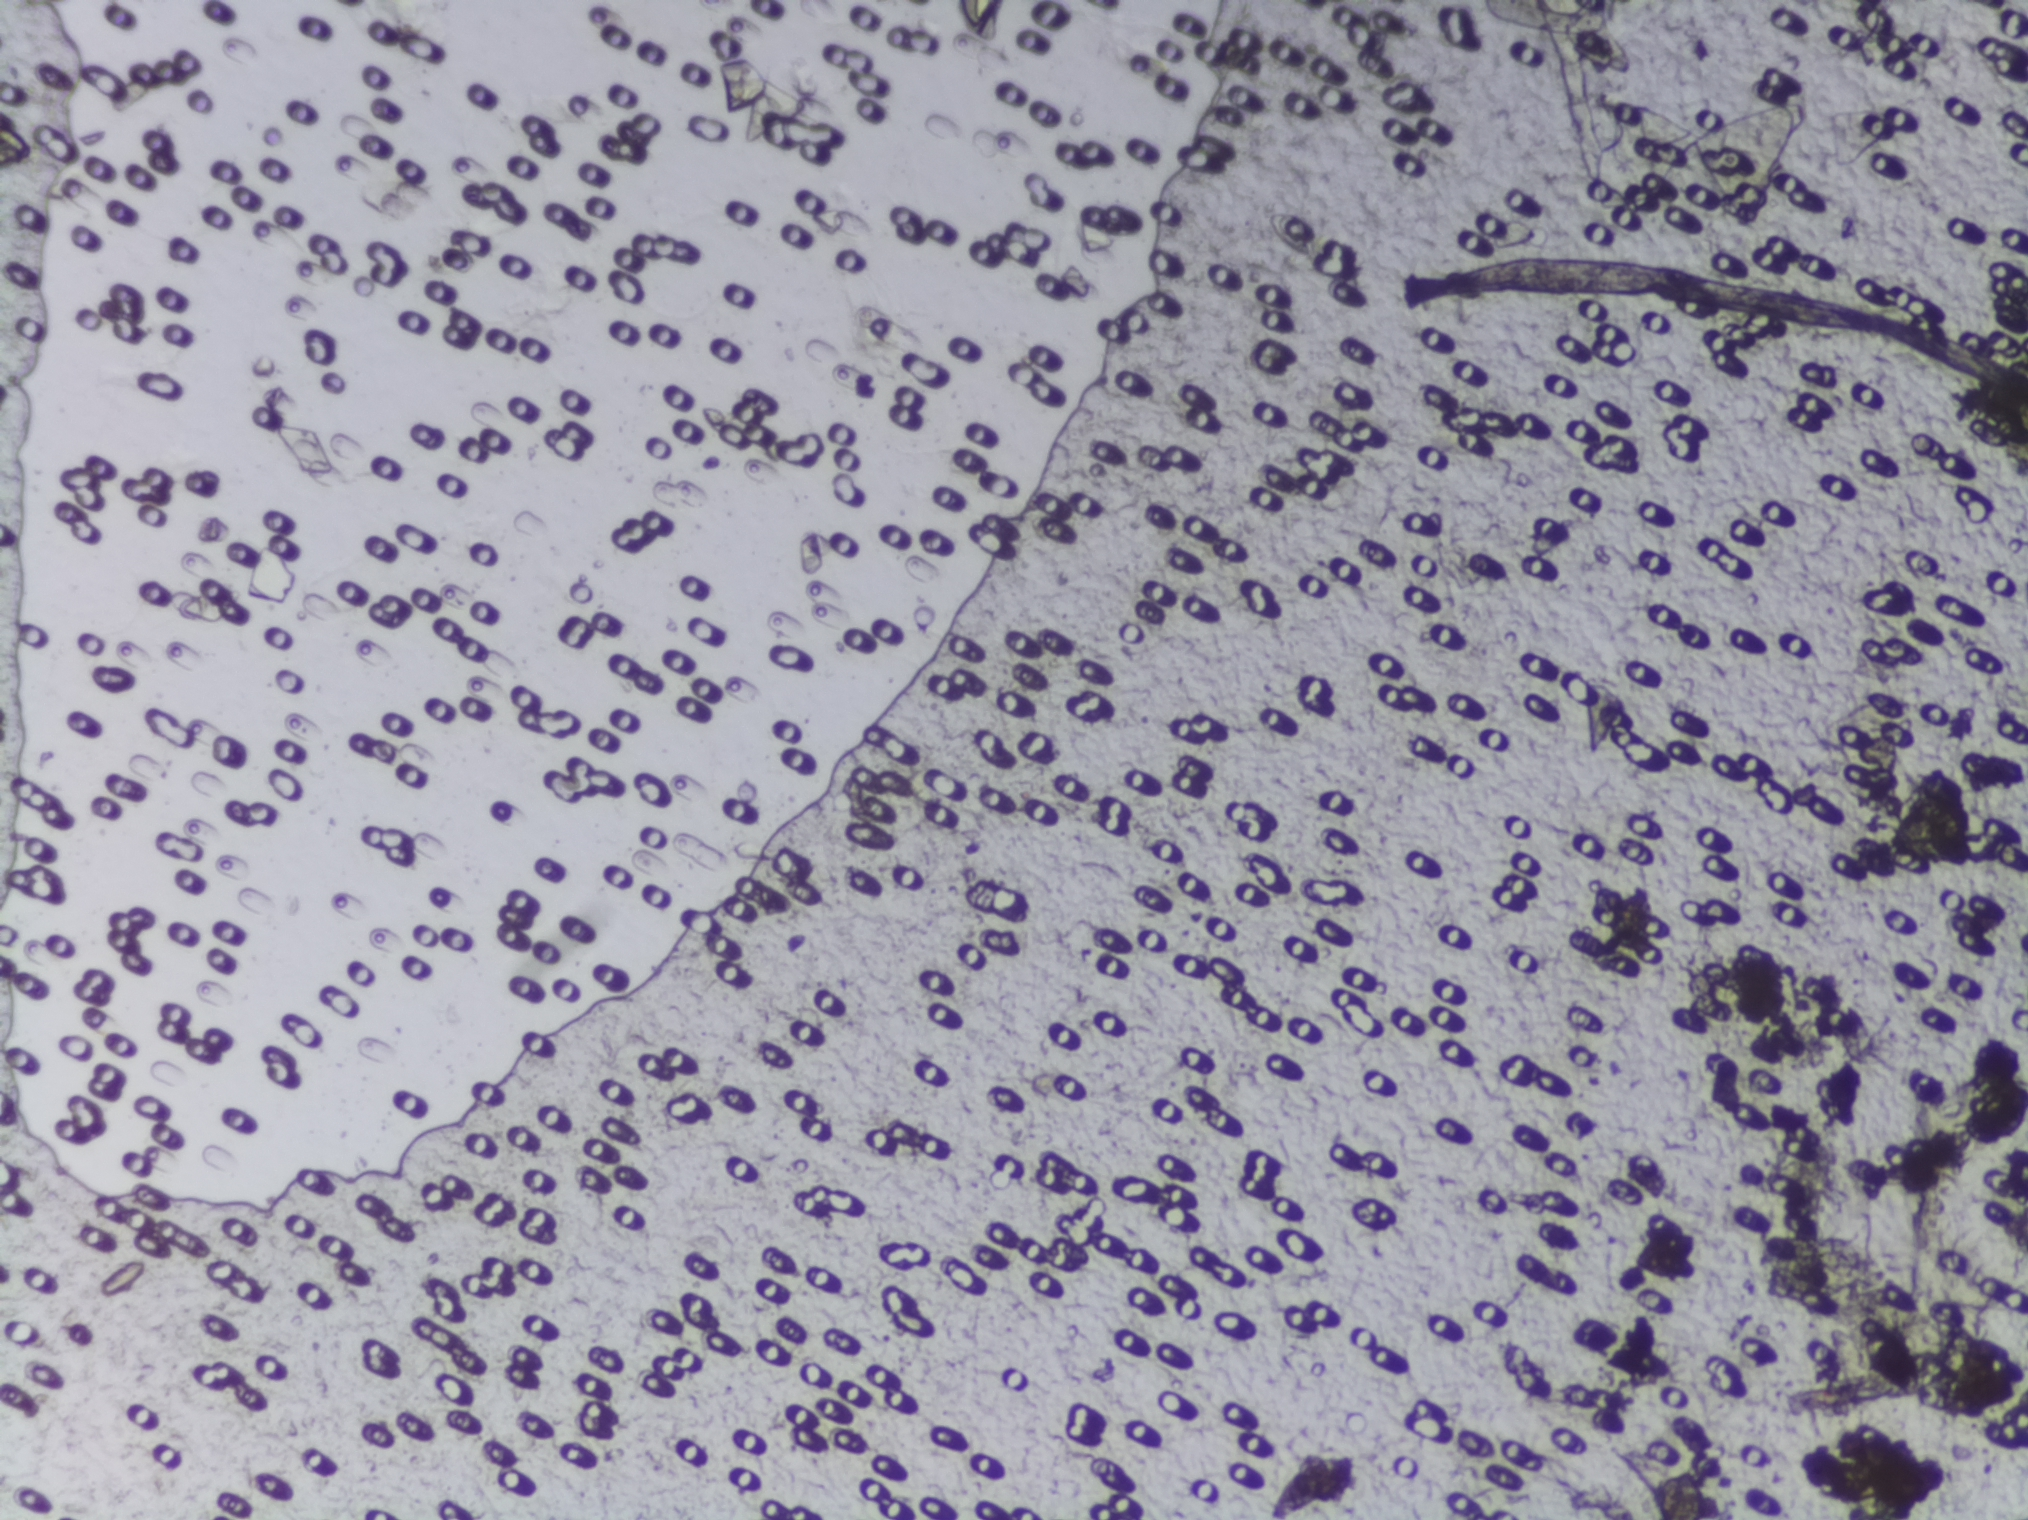
Microscope photograph (4× objective) of a membrane that a urine sample was filtered through.
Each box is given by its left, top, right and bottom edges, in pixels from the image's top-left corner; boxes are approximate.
Schistosoma eggs: none outlined.